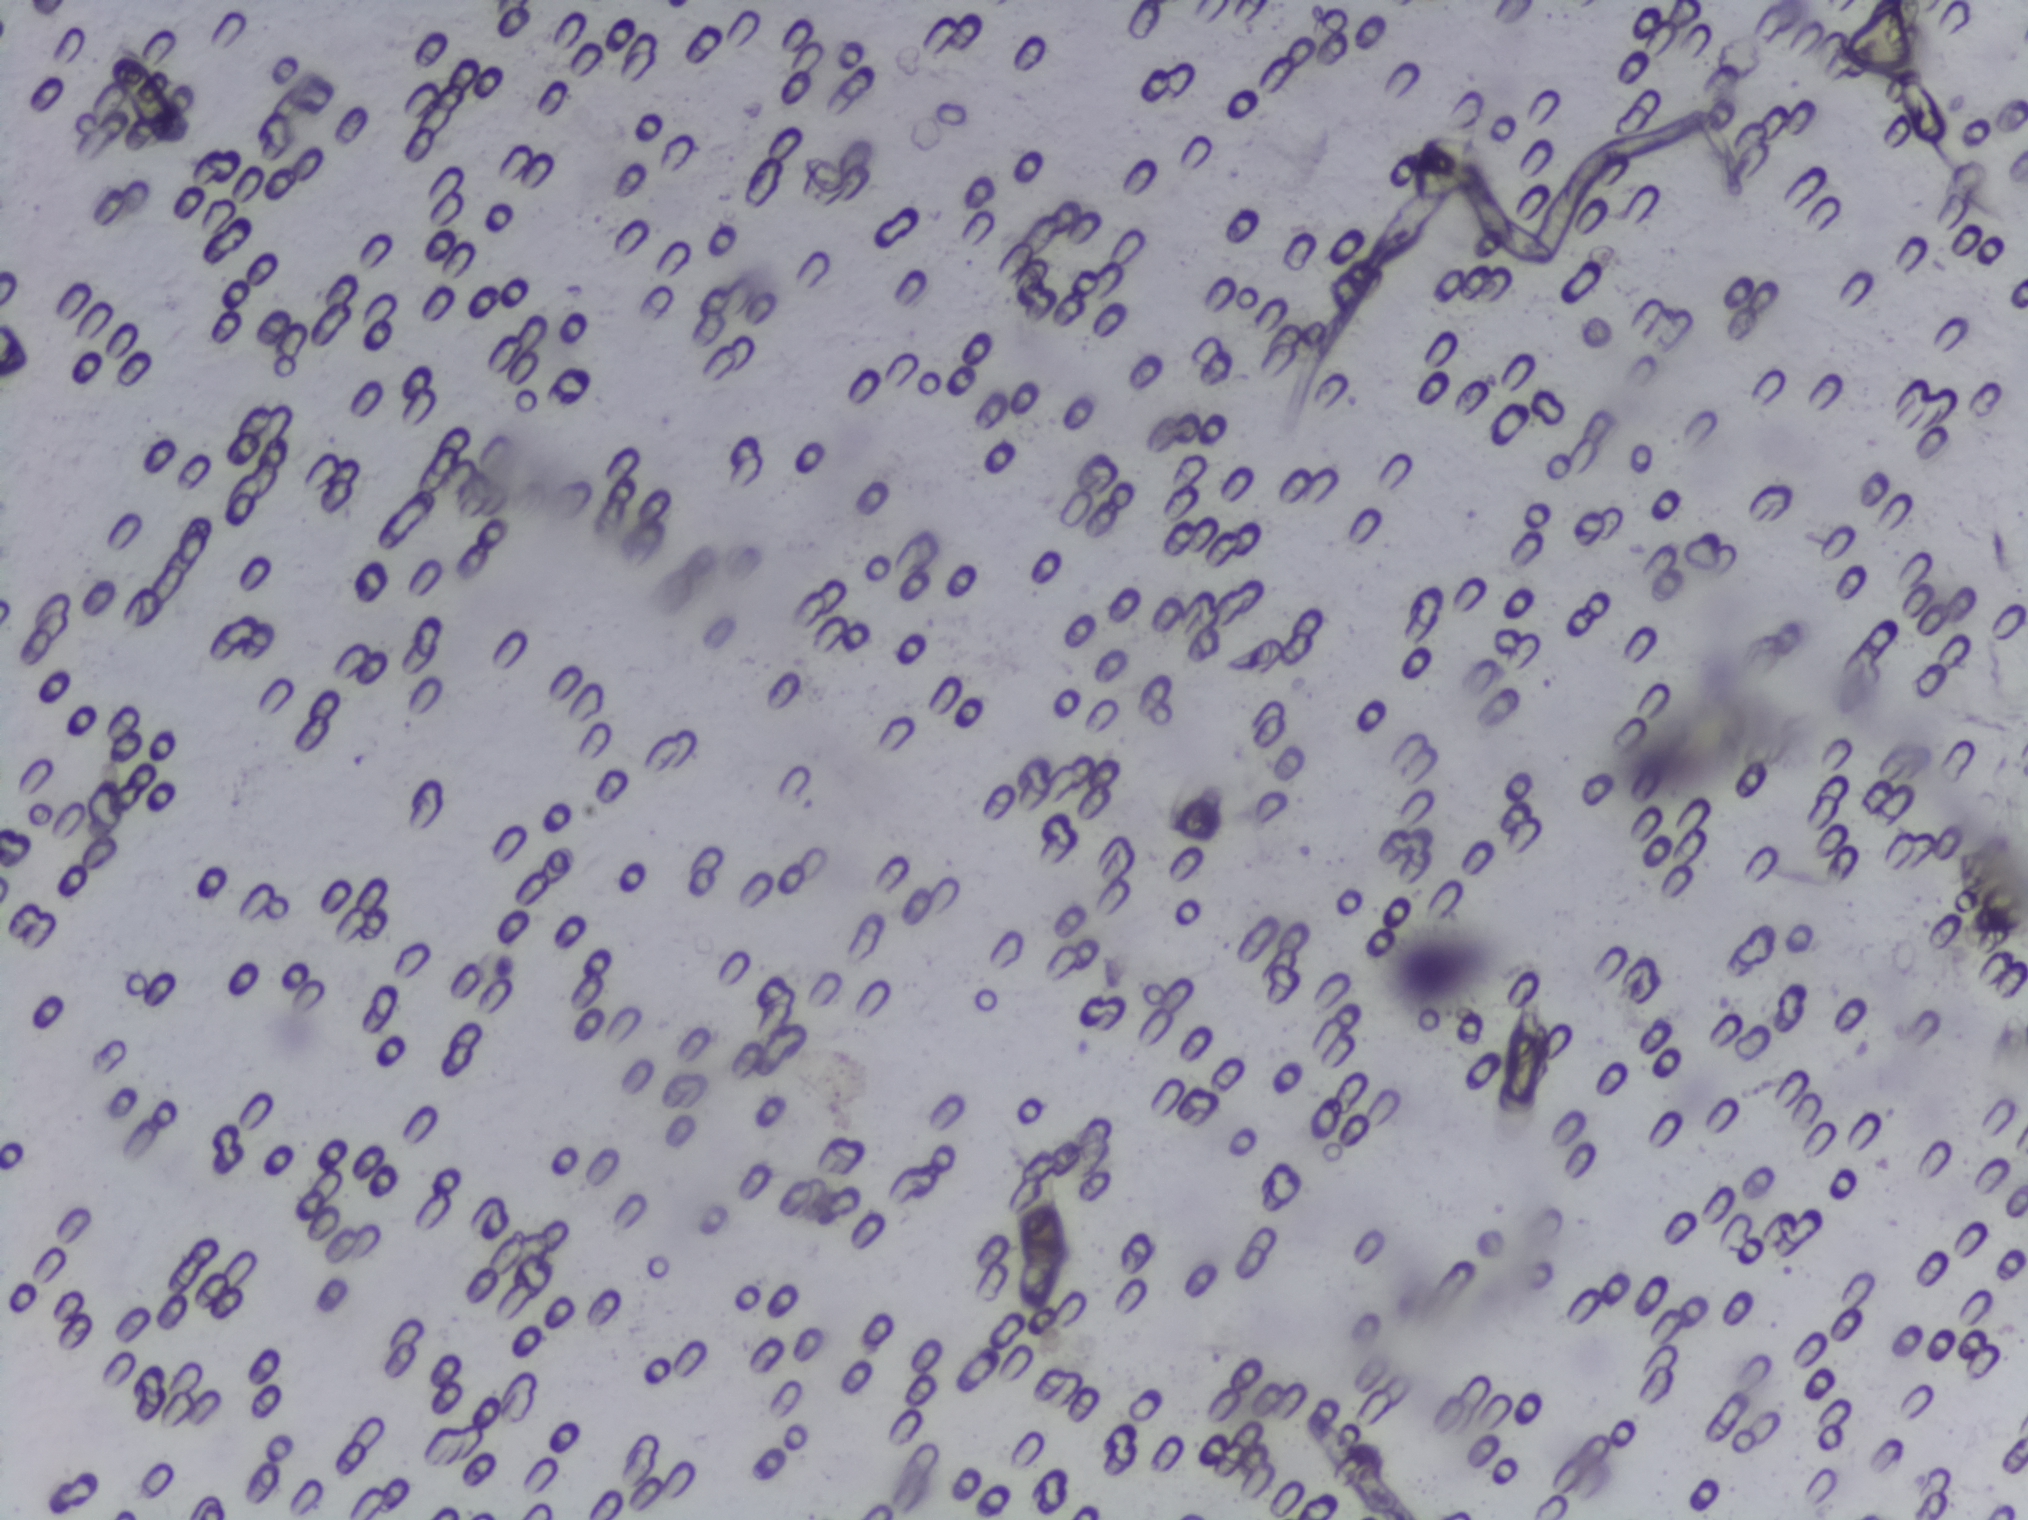
Photomicrograph of a urine filtration membrane, 4× objective.
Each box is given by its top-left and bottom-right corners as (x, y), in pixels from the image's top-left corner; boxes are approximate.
Schistosoma eggs: none outlined.